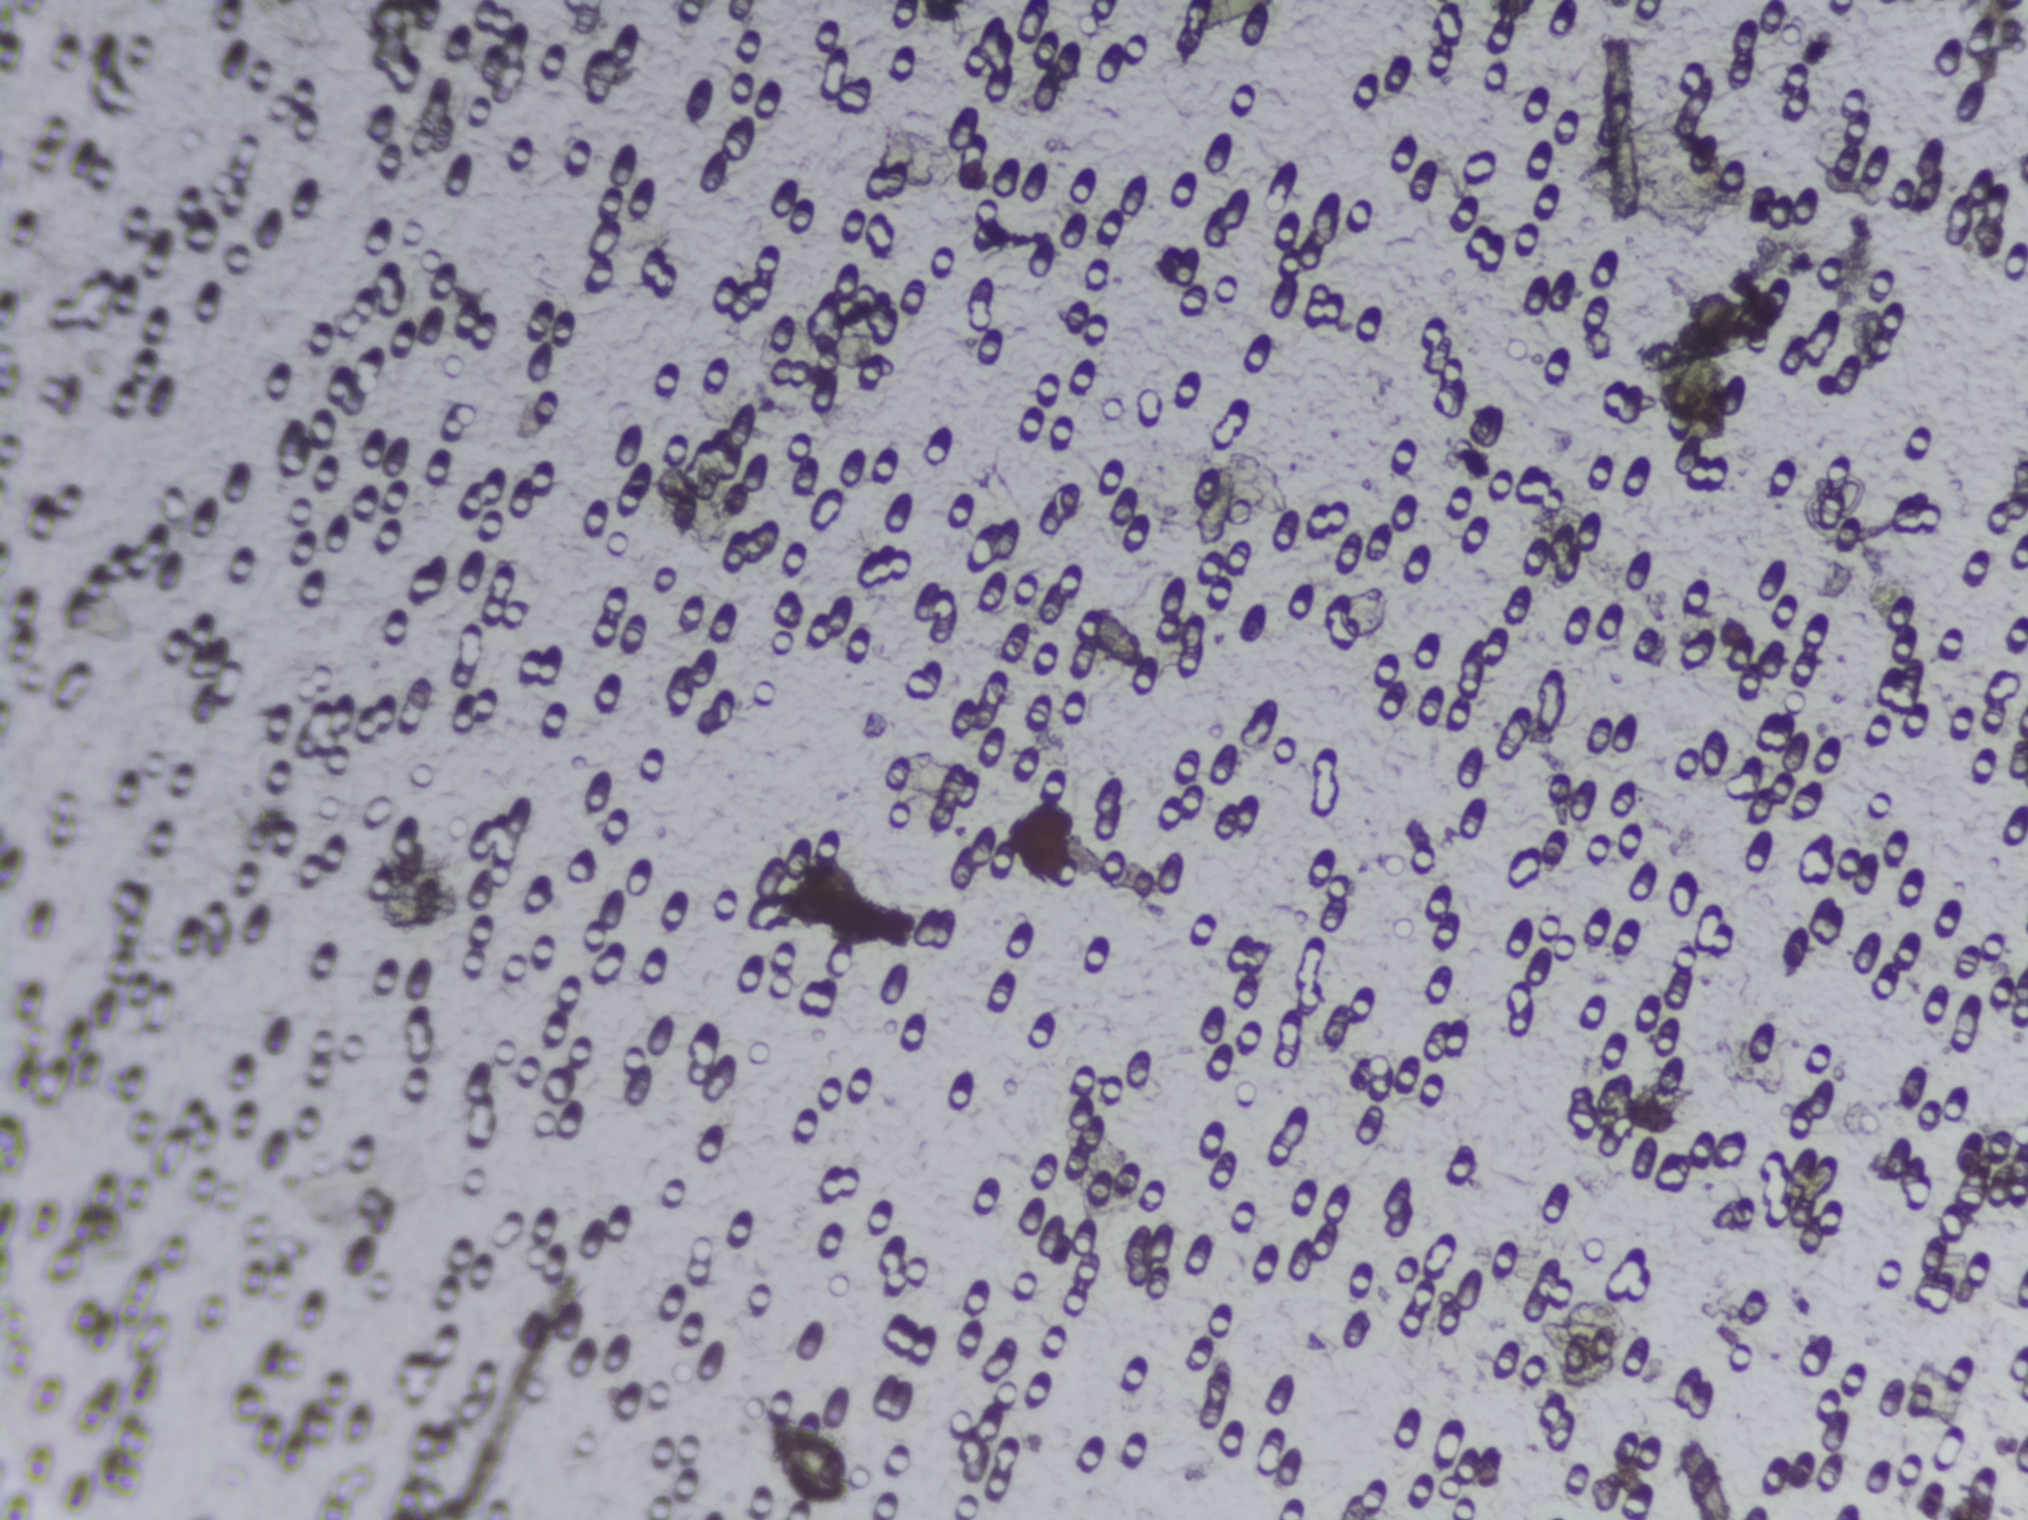
One field of view of a urine filter membrane, 4× objective, 2028 × 1520 pixels.
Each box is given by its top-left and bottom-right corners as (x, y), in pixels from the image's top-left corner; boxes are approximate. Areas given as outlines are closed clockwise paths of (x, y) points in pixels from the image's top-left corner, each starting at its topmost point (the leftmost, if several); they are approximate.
The expert annotation outlines no Schistosoma egg in this image.